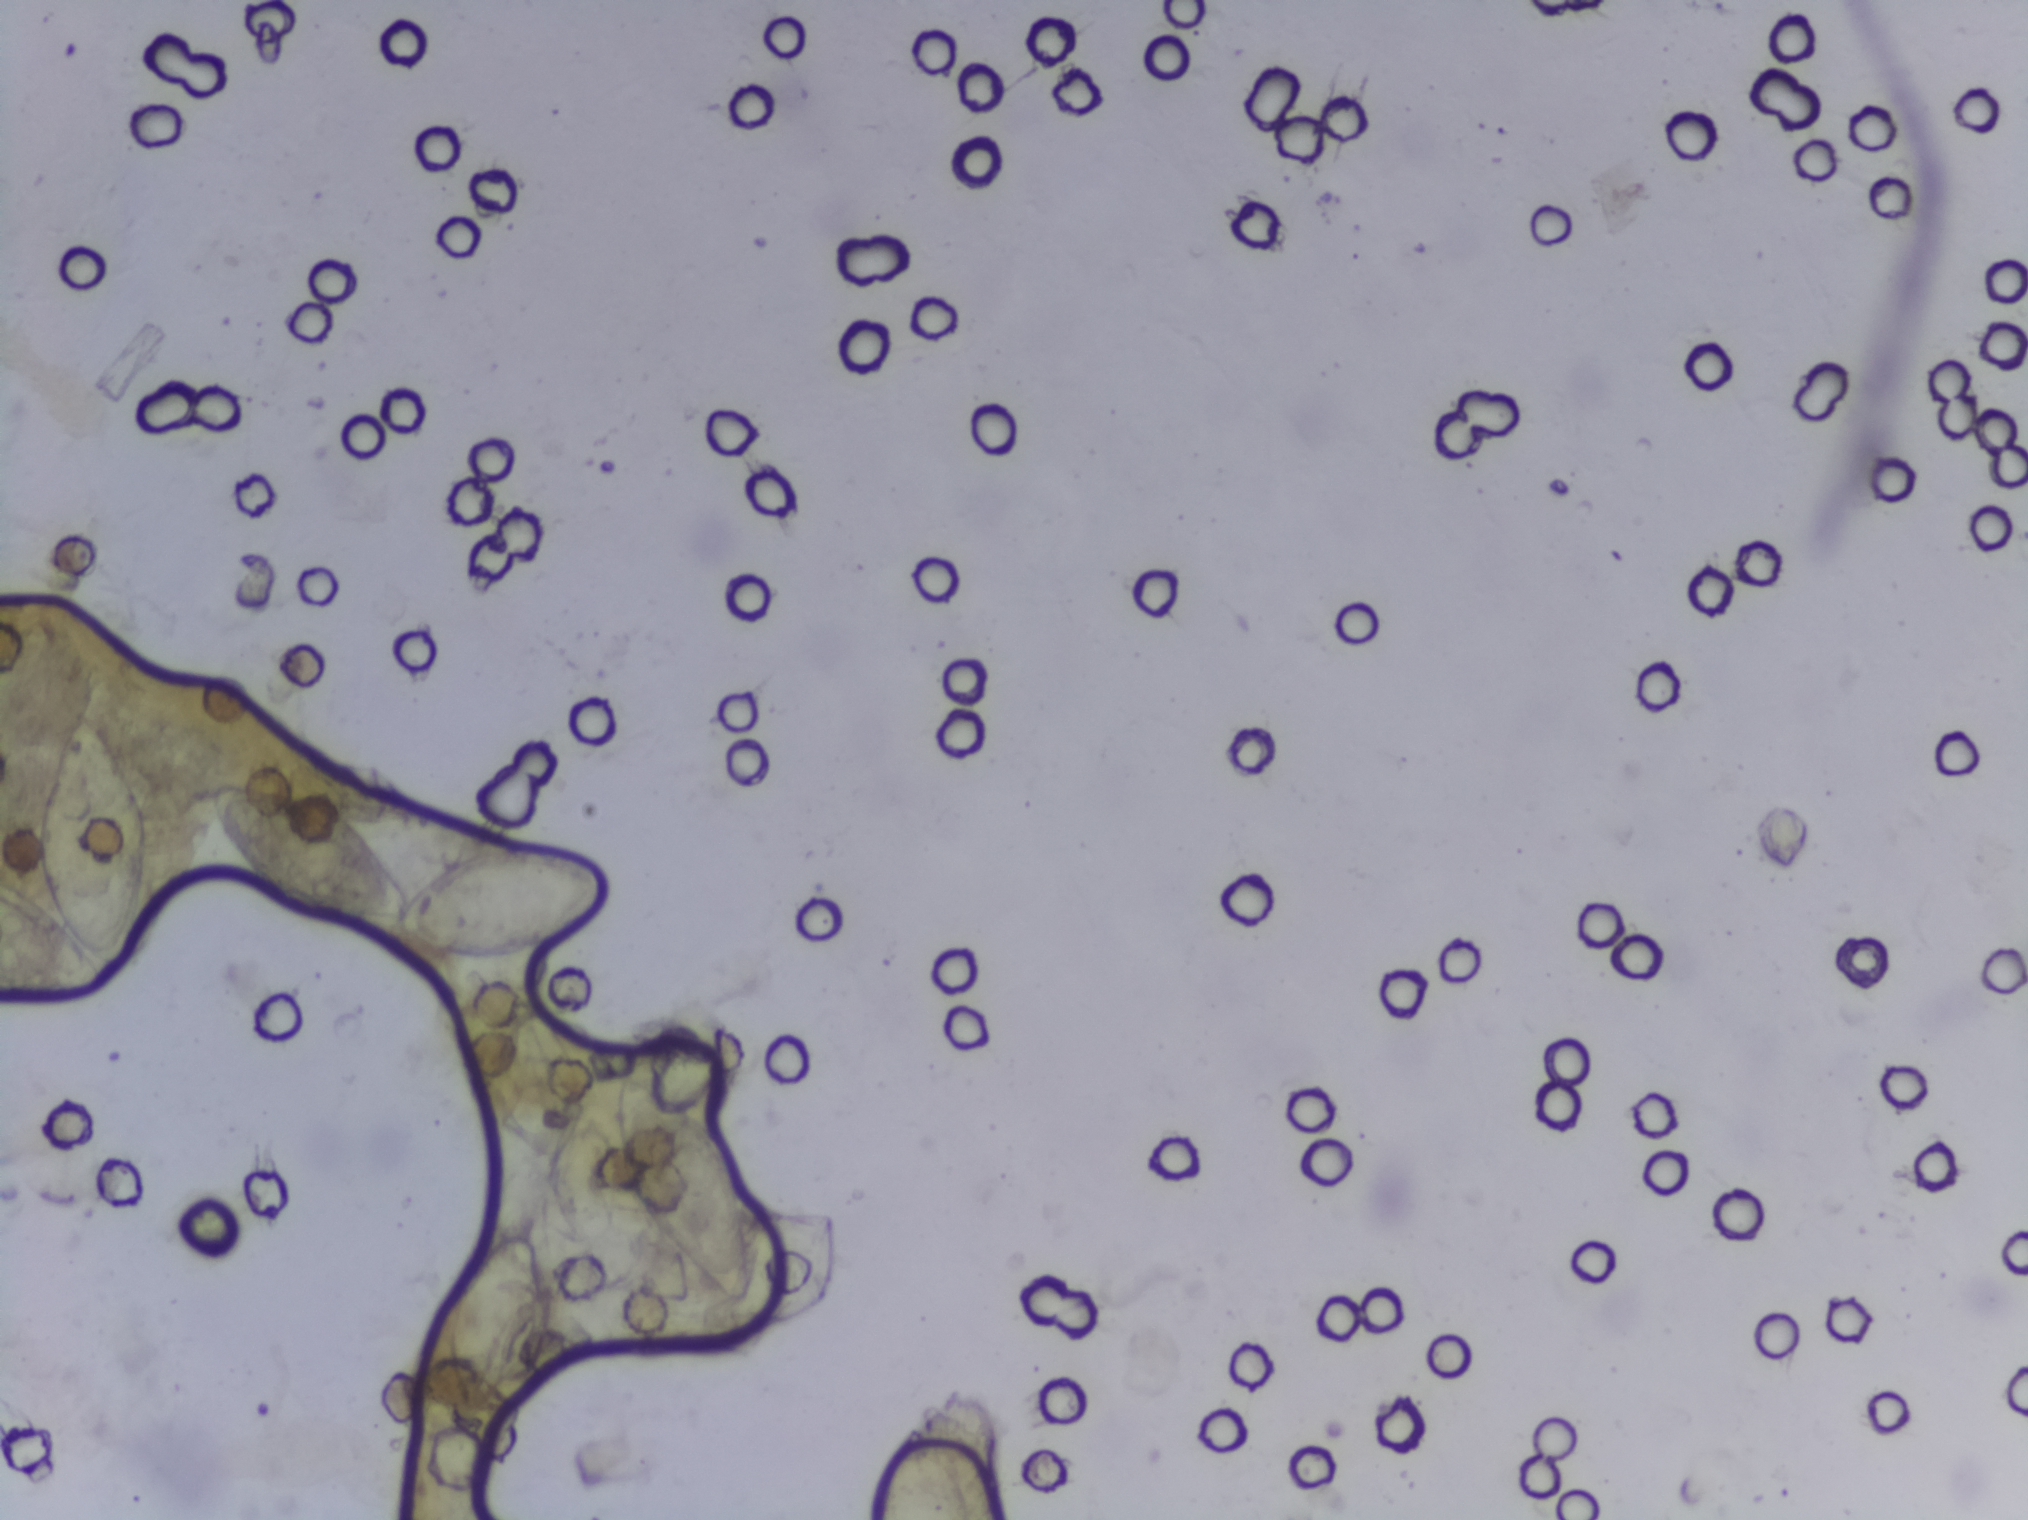
Urine filtration membrane under a 4× objective, photographed by an automated digital microscope. The image covers about 1.5 × 1.1 mm of the membrane.
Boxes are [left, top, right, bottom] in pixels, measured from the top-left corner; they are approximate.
Areas outlined as Schistosoma eggs, left to right:
1. [0, 709, 148, 1005] (reaching the left edge of the frame)
2. [209, 785, 609, 959]
3. [454, 1213, 548, 1409]
4. [550, 1112, 616, 1248]
5. [615, 1076, 753, 1308]
6. [873, 1428, 969, 1519] (reaching the bottom edge of the frame)
An outlined area can hold more than one egg. A marked egg may occasionally be S. mansoni rather than S. haematobium.